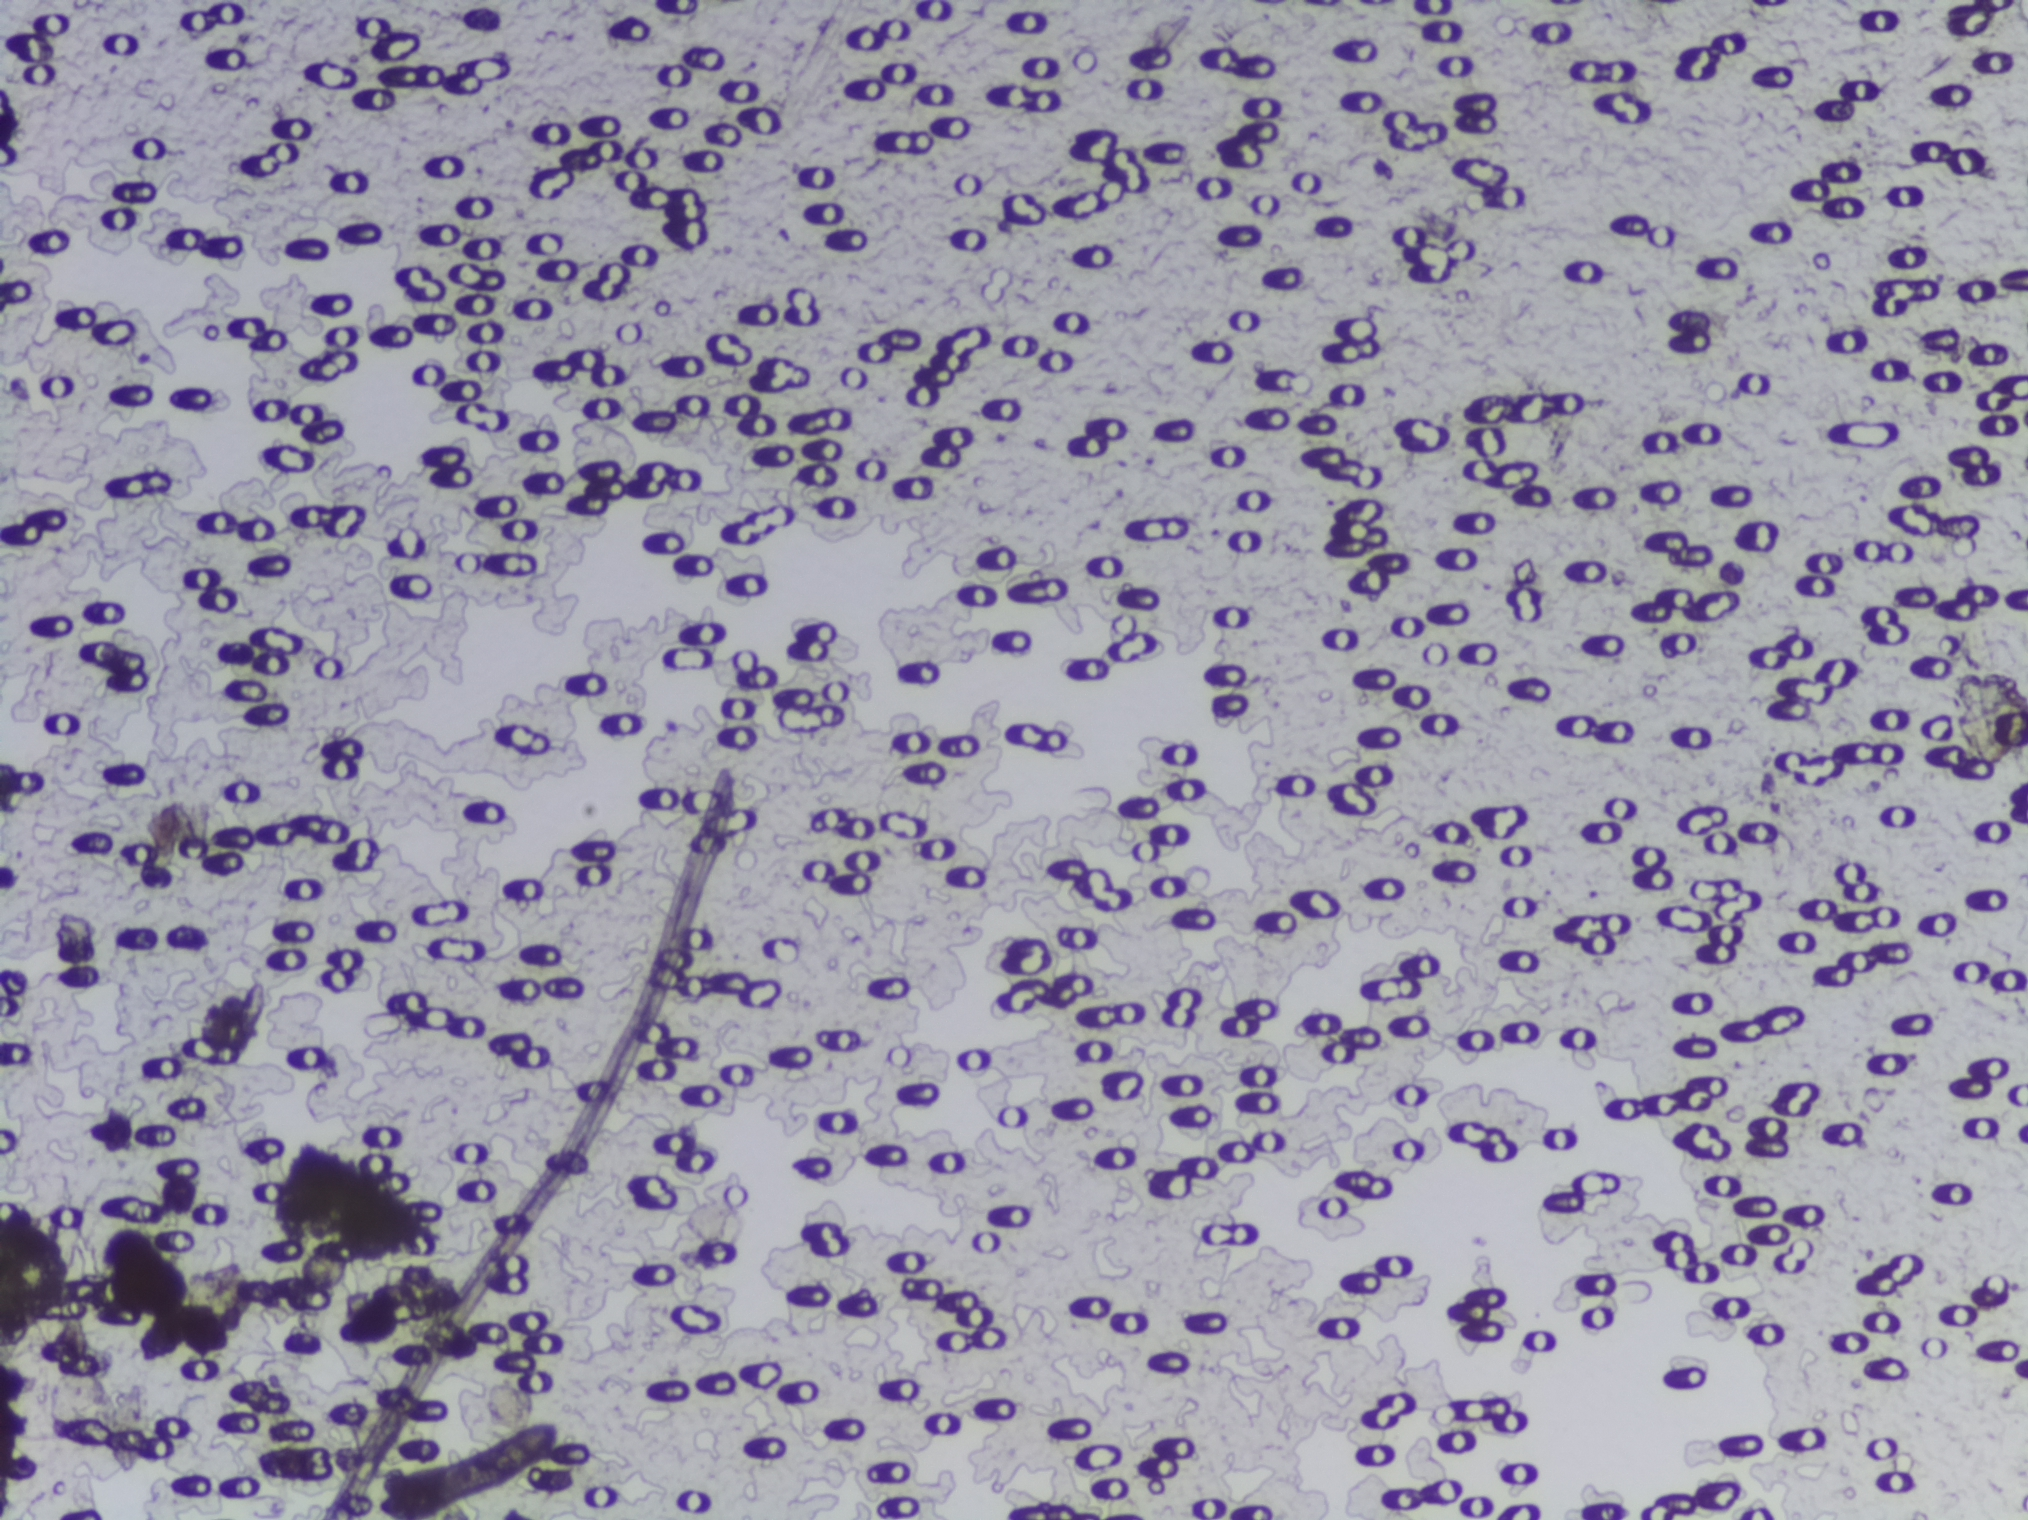
Photograph from an automated digital microscope: urine filter membrane, 4× objective.
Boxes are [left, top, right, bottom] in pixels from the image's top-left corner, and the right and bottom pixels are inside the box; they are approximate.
The expert annotation marks no Schistosoma egg in this field of view.